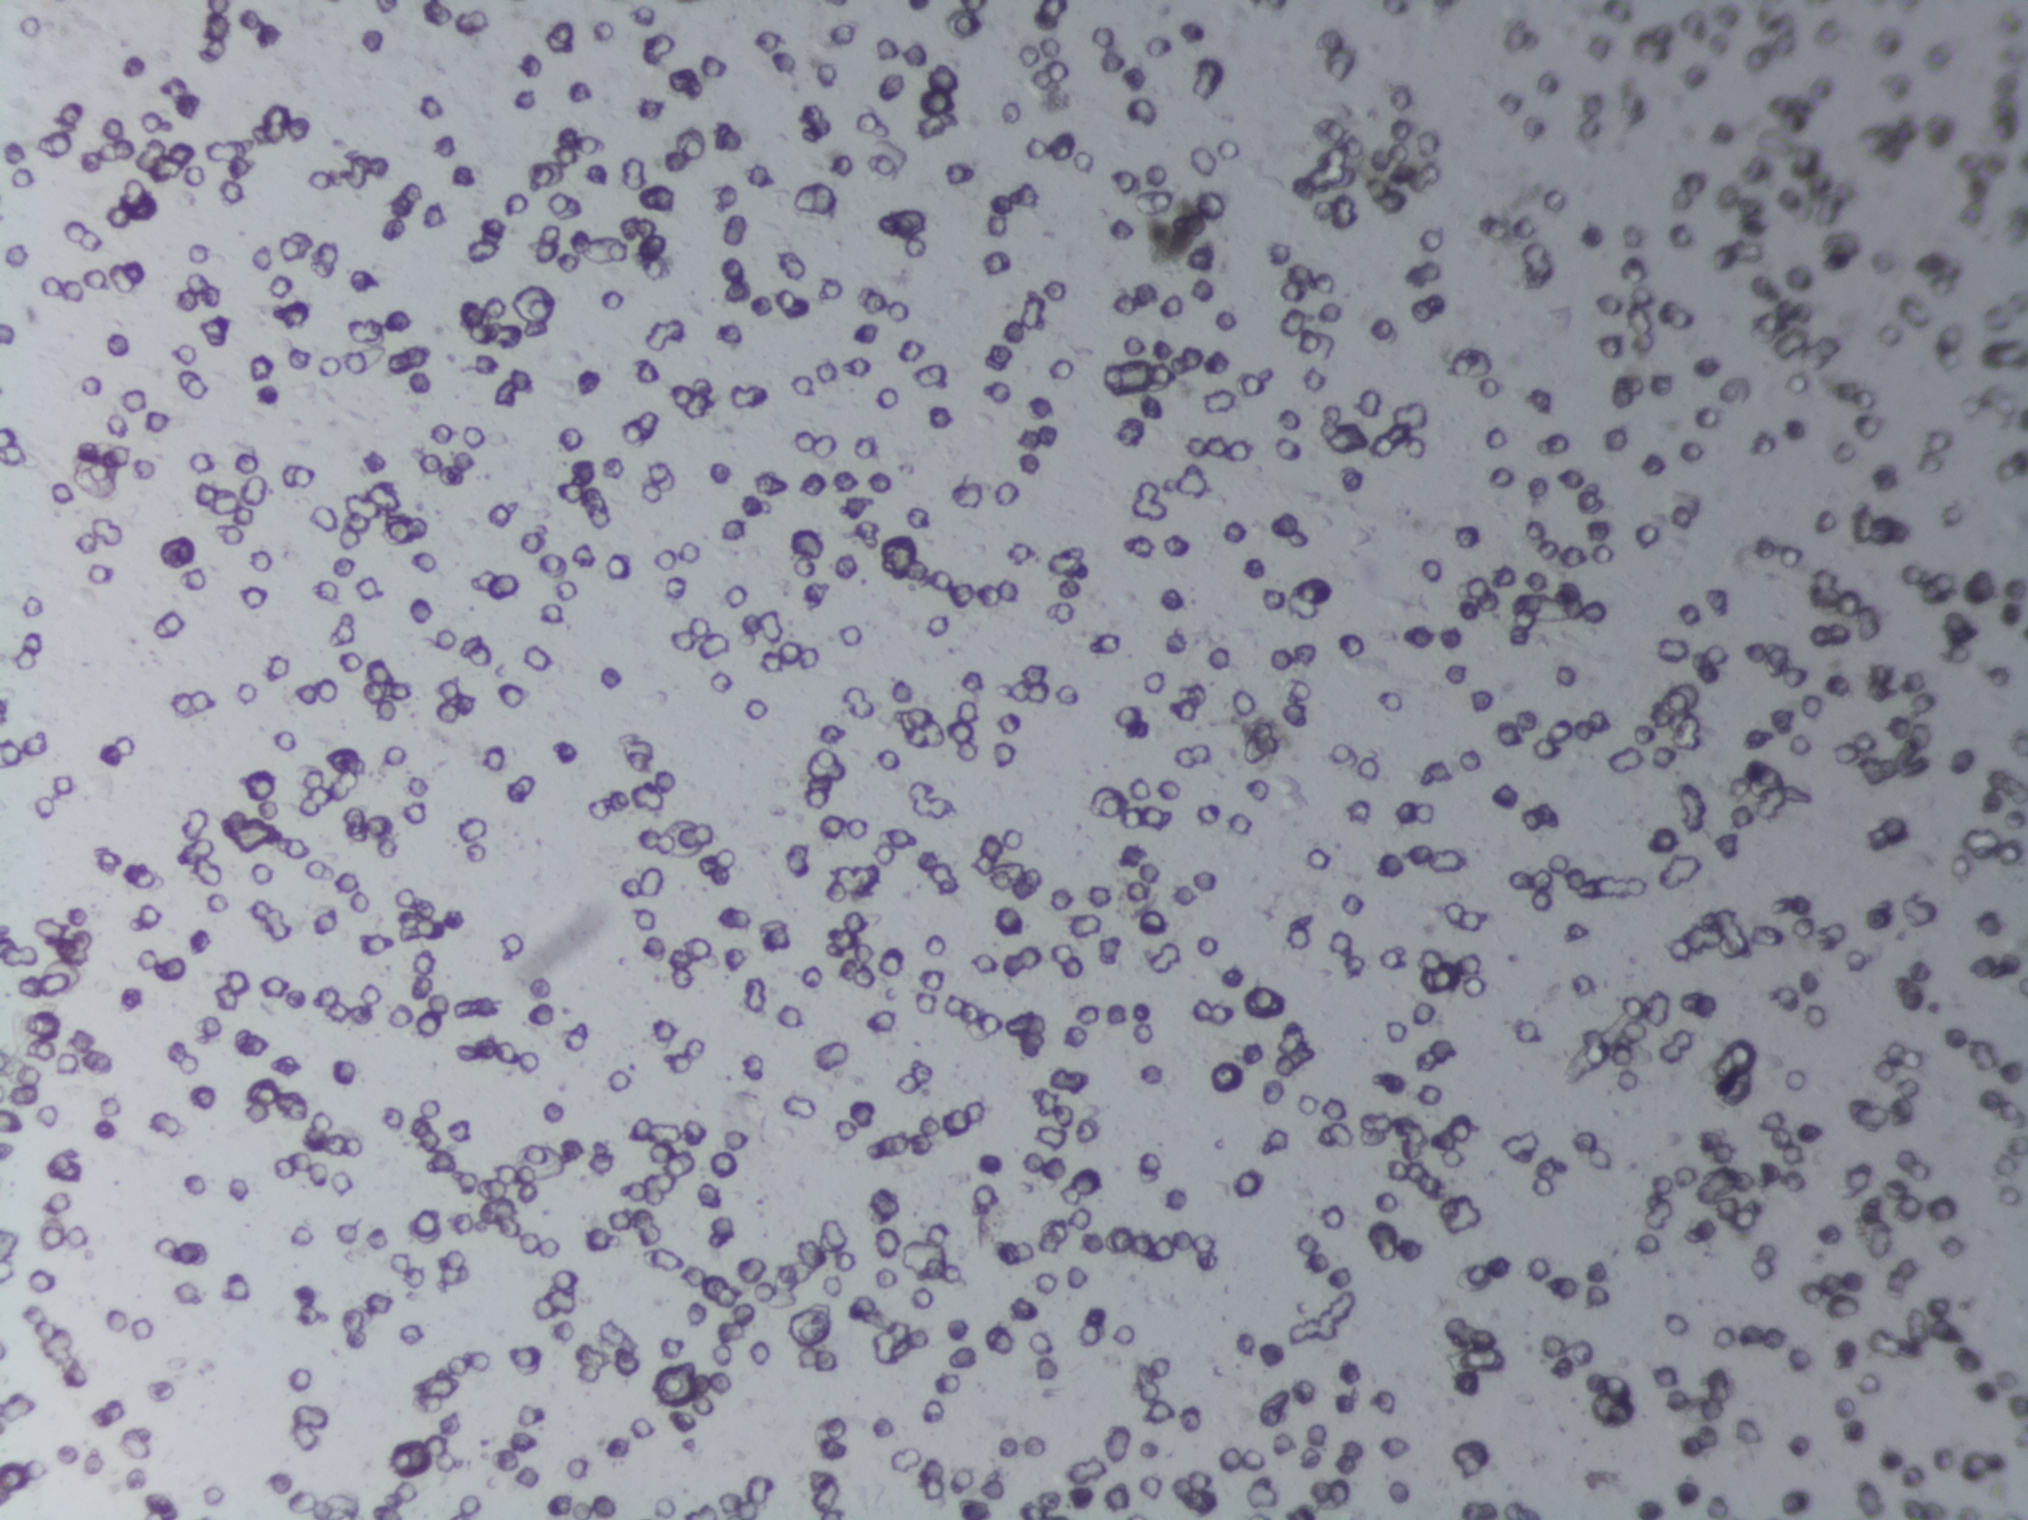
One field of view of a urine filter membrane, 4× objective, 2028 × 1520 pixels. The image covers about 1.5 × 1.1 mm of the membrane.
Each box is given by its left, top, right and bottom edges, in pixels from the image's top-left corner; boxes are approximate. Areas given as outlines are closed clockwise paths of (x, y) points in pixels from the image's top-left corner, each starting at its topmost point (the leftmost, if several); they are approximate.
No area of this image was outlined as a Schistosoma egg.